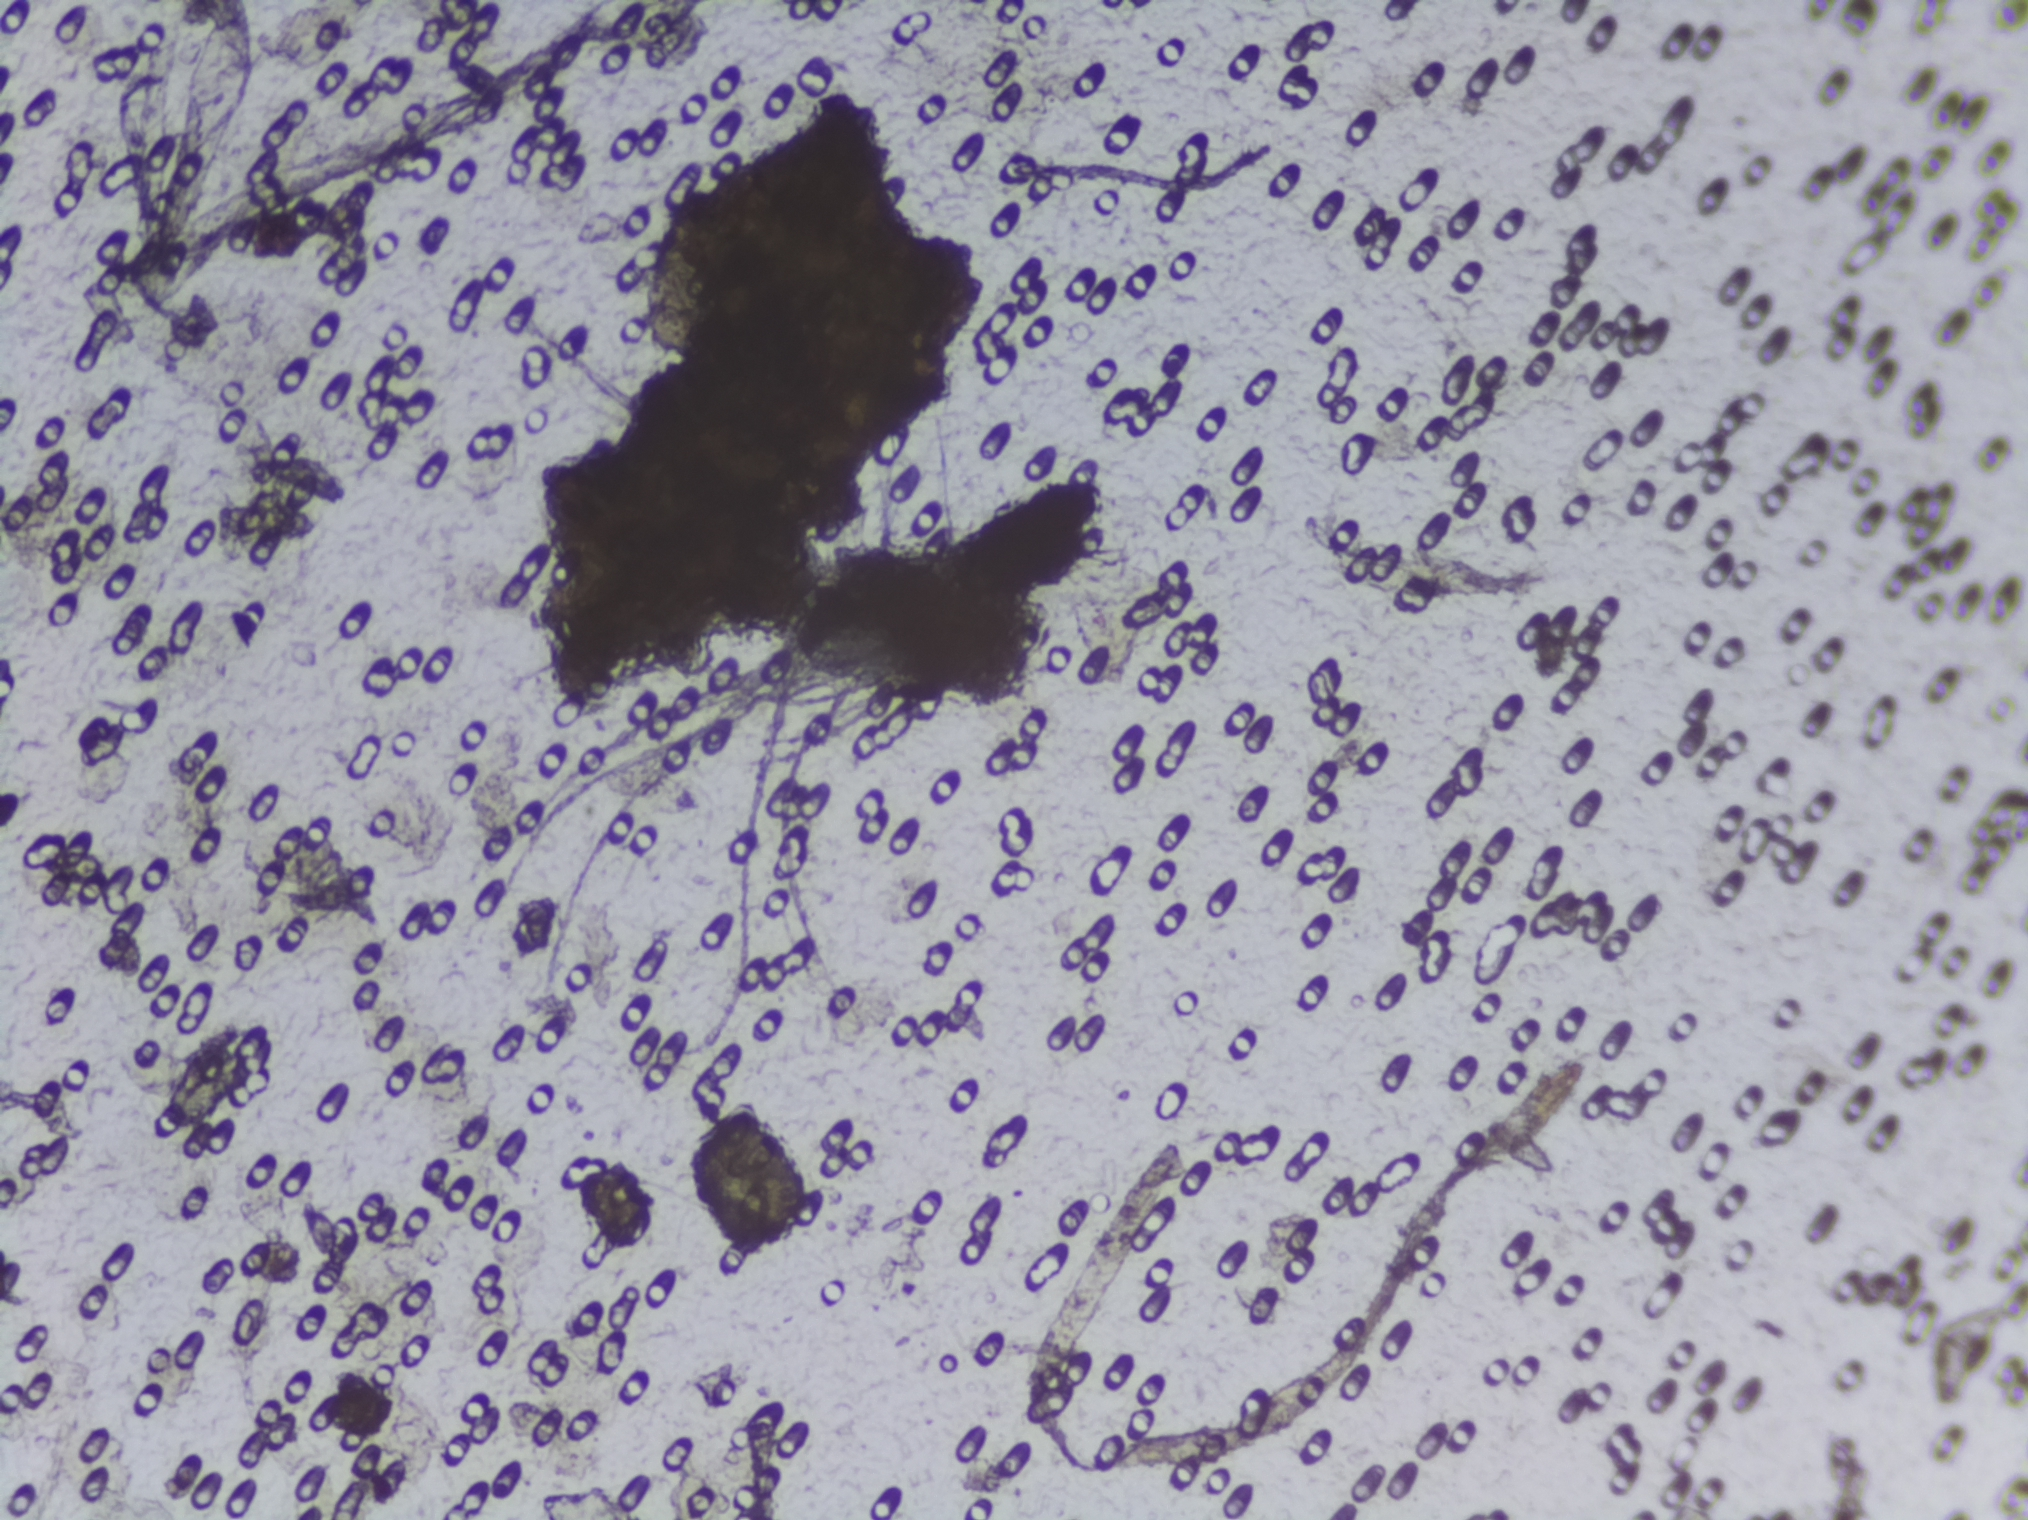
Urine filter membrane photographed through a 4× microscope objective.
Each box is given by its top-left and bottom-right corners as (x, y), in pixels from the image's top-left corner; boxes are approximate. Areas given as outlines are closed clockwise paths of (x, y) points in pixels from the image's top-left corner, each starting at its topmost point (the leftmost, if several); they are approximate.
The expert annotation outlines no Schistosoma egg in this image.